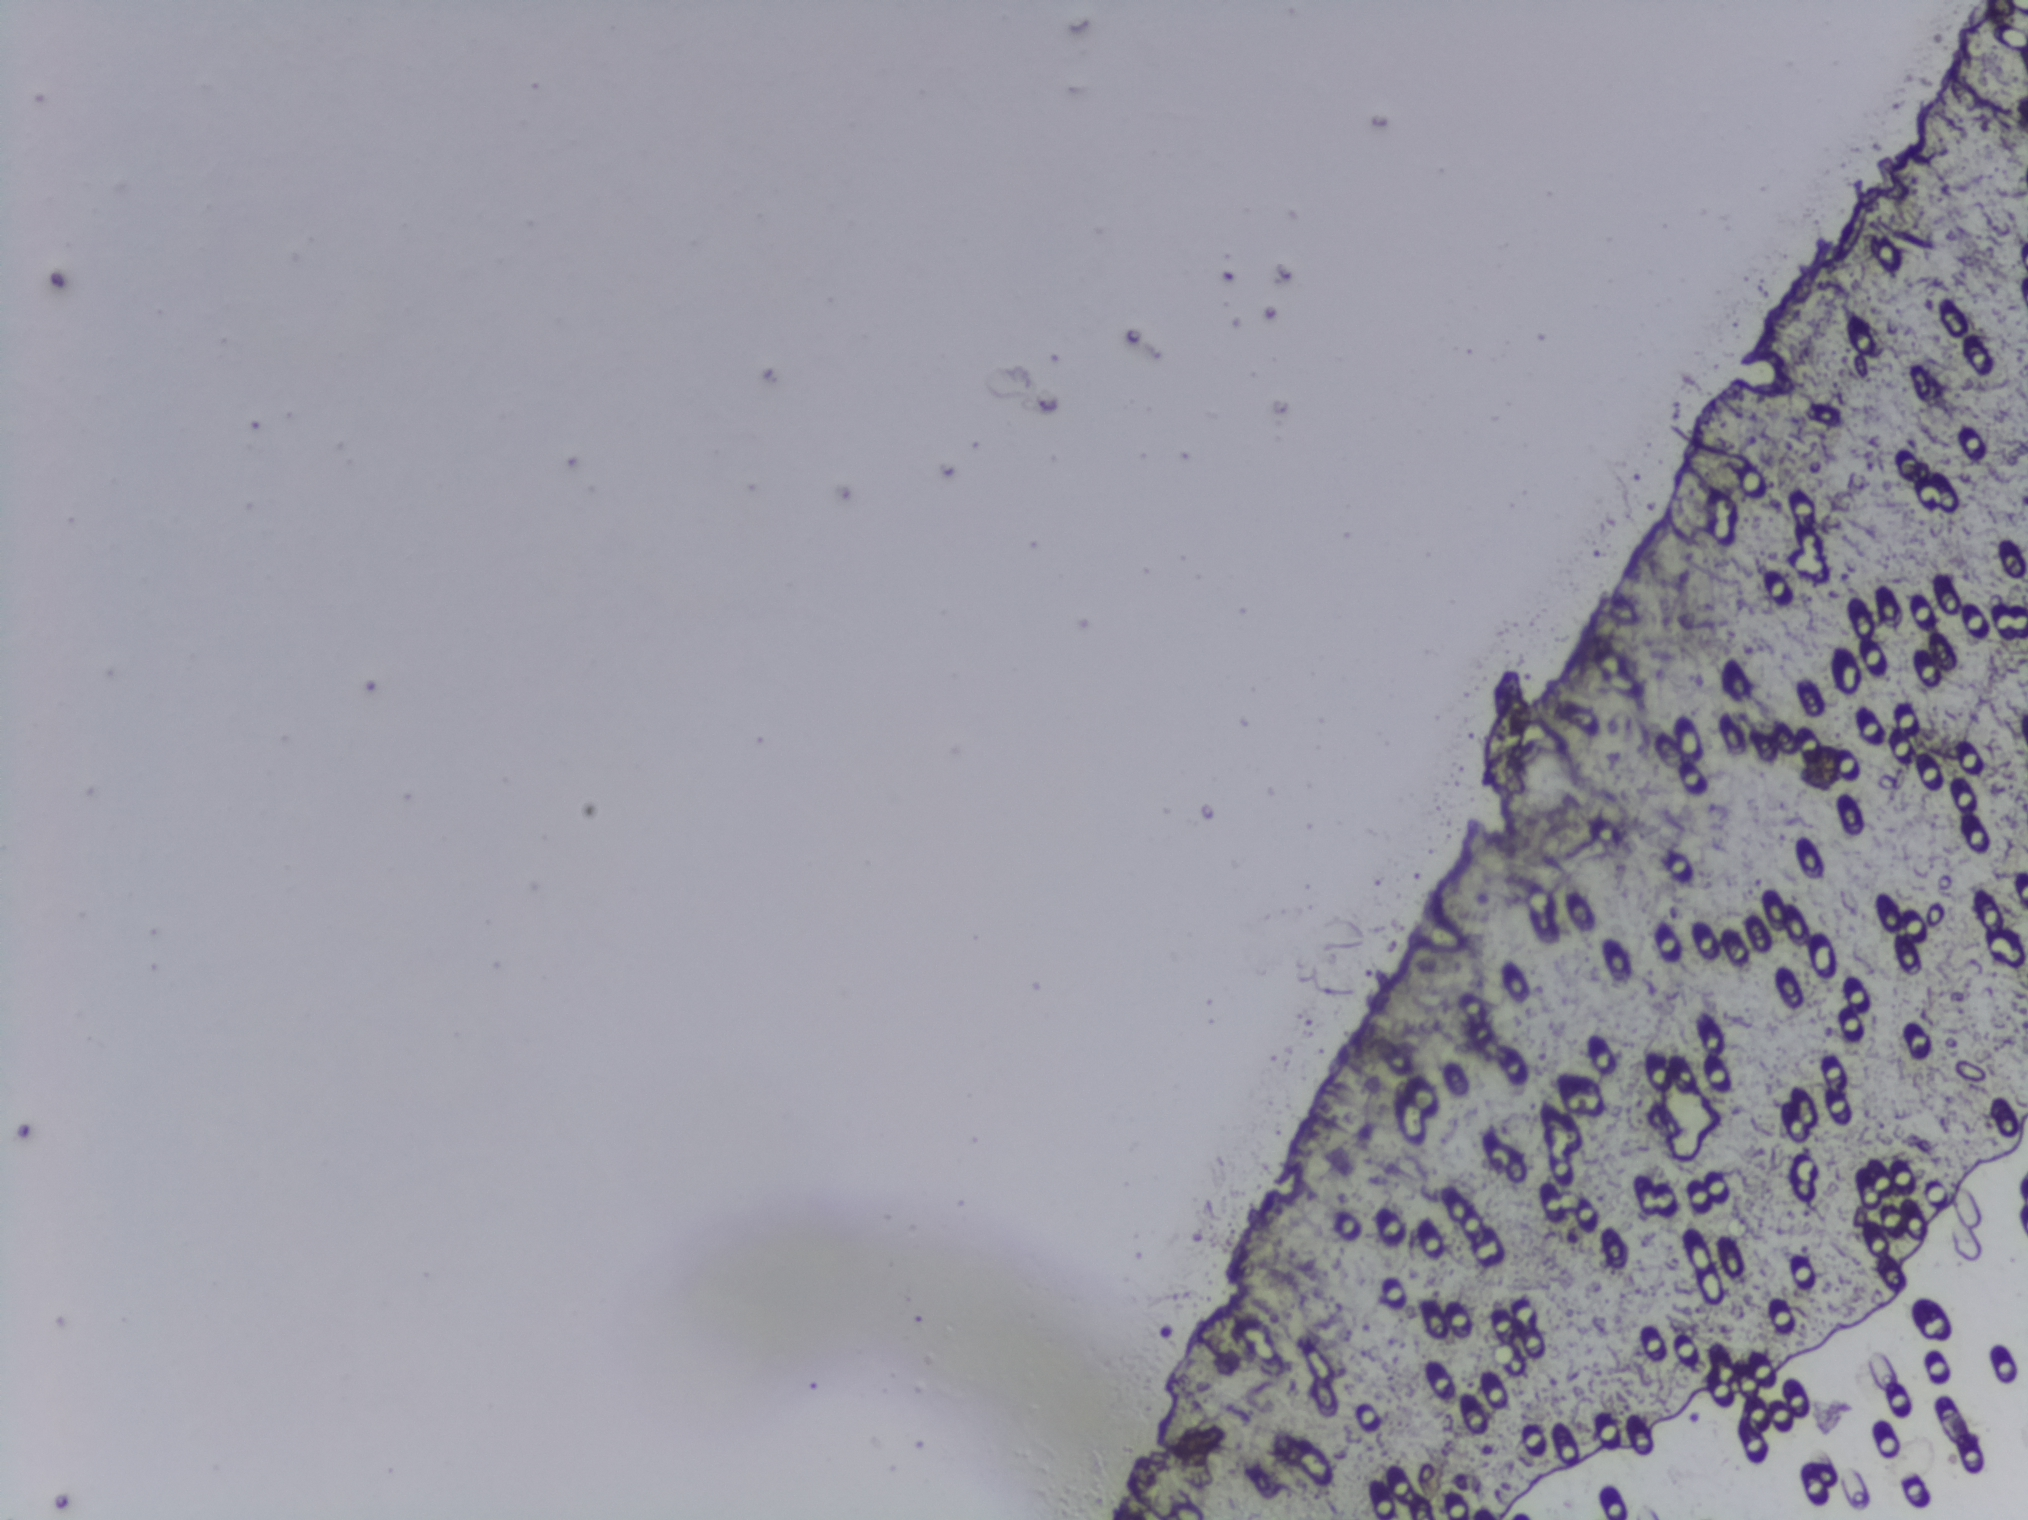
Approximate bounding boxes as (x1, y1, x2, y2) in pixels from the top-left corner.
No area of this image was outlined as a Schistosoma egg.
Photograph from an automated digital microscope: urine filter membrane, 4× objective.